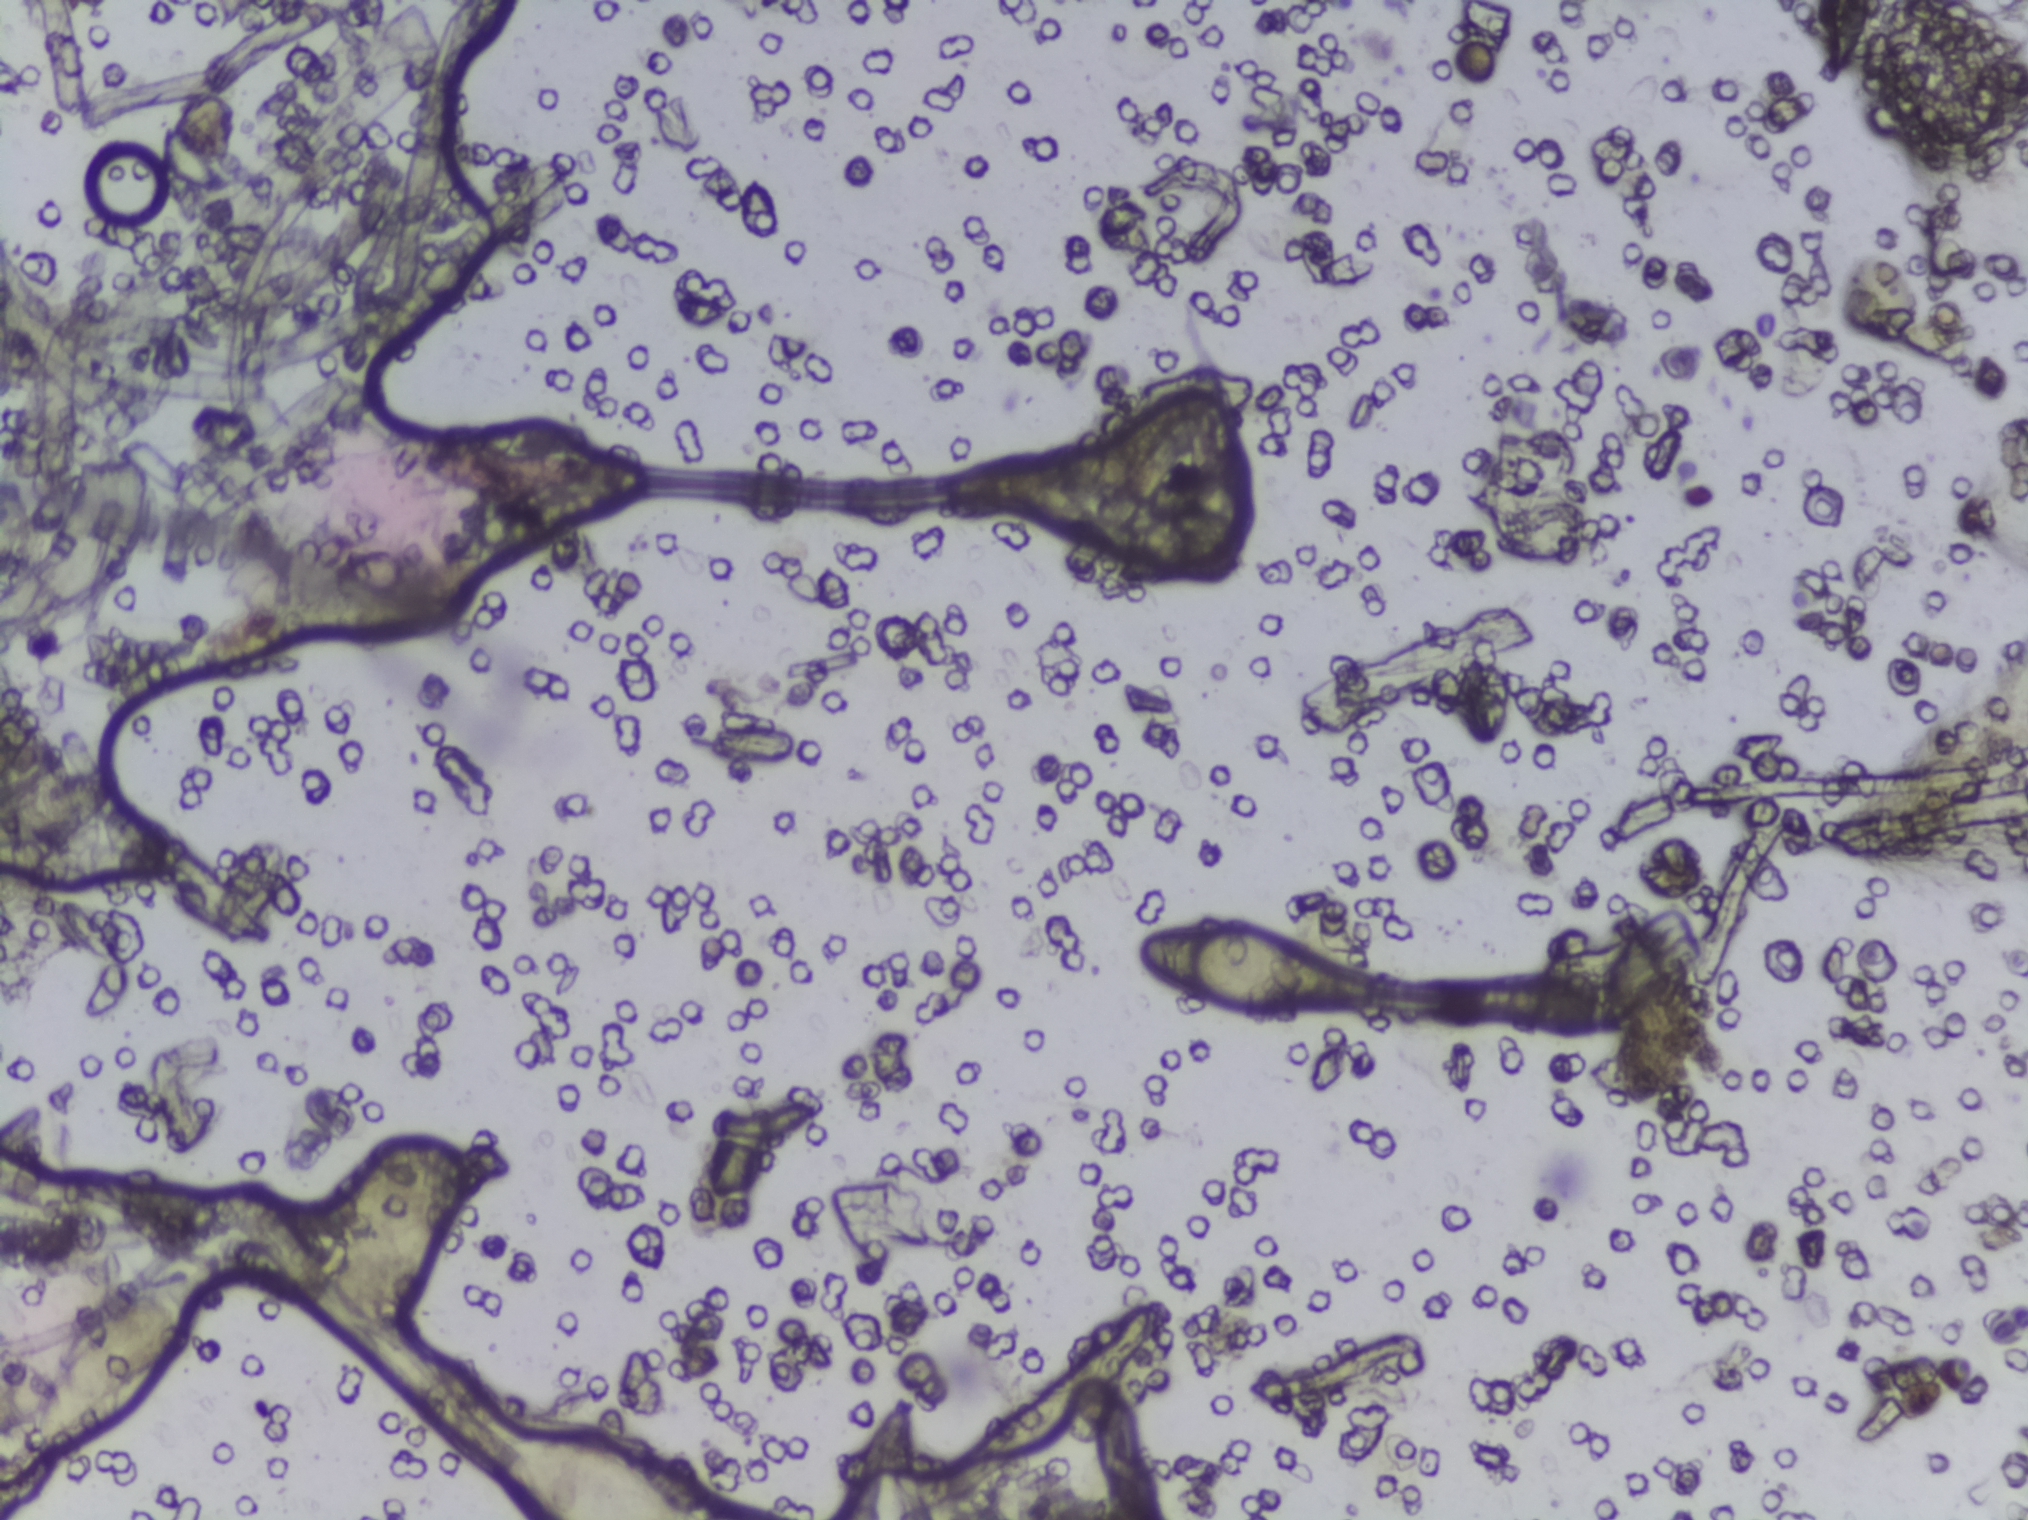
Photograph from an automated digital microscope: urine filter membrane, 4× objective. Field of view: about 1.5 mm wide and 1.1 mm high.
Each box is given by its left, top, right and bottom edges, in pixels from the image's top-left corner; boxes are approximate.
Areas outlined as Schistosoma eggs: (left=499, top=1430, right=705, bottom=1519) (reaching the bottom edge of the frame); (left=1142, top=922, right=1341, bottom=1022). Eggs that touch can end up inside the same outlined area.